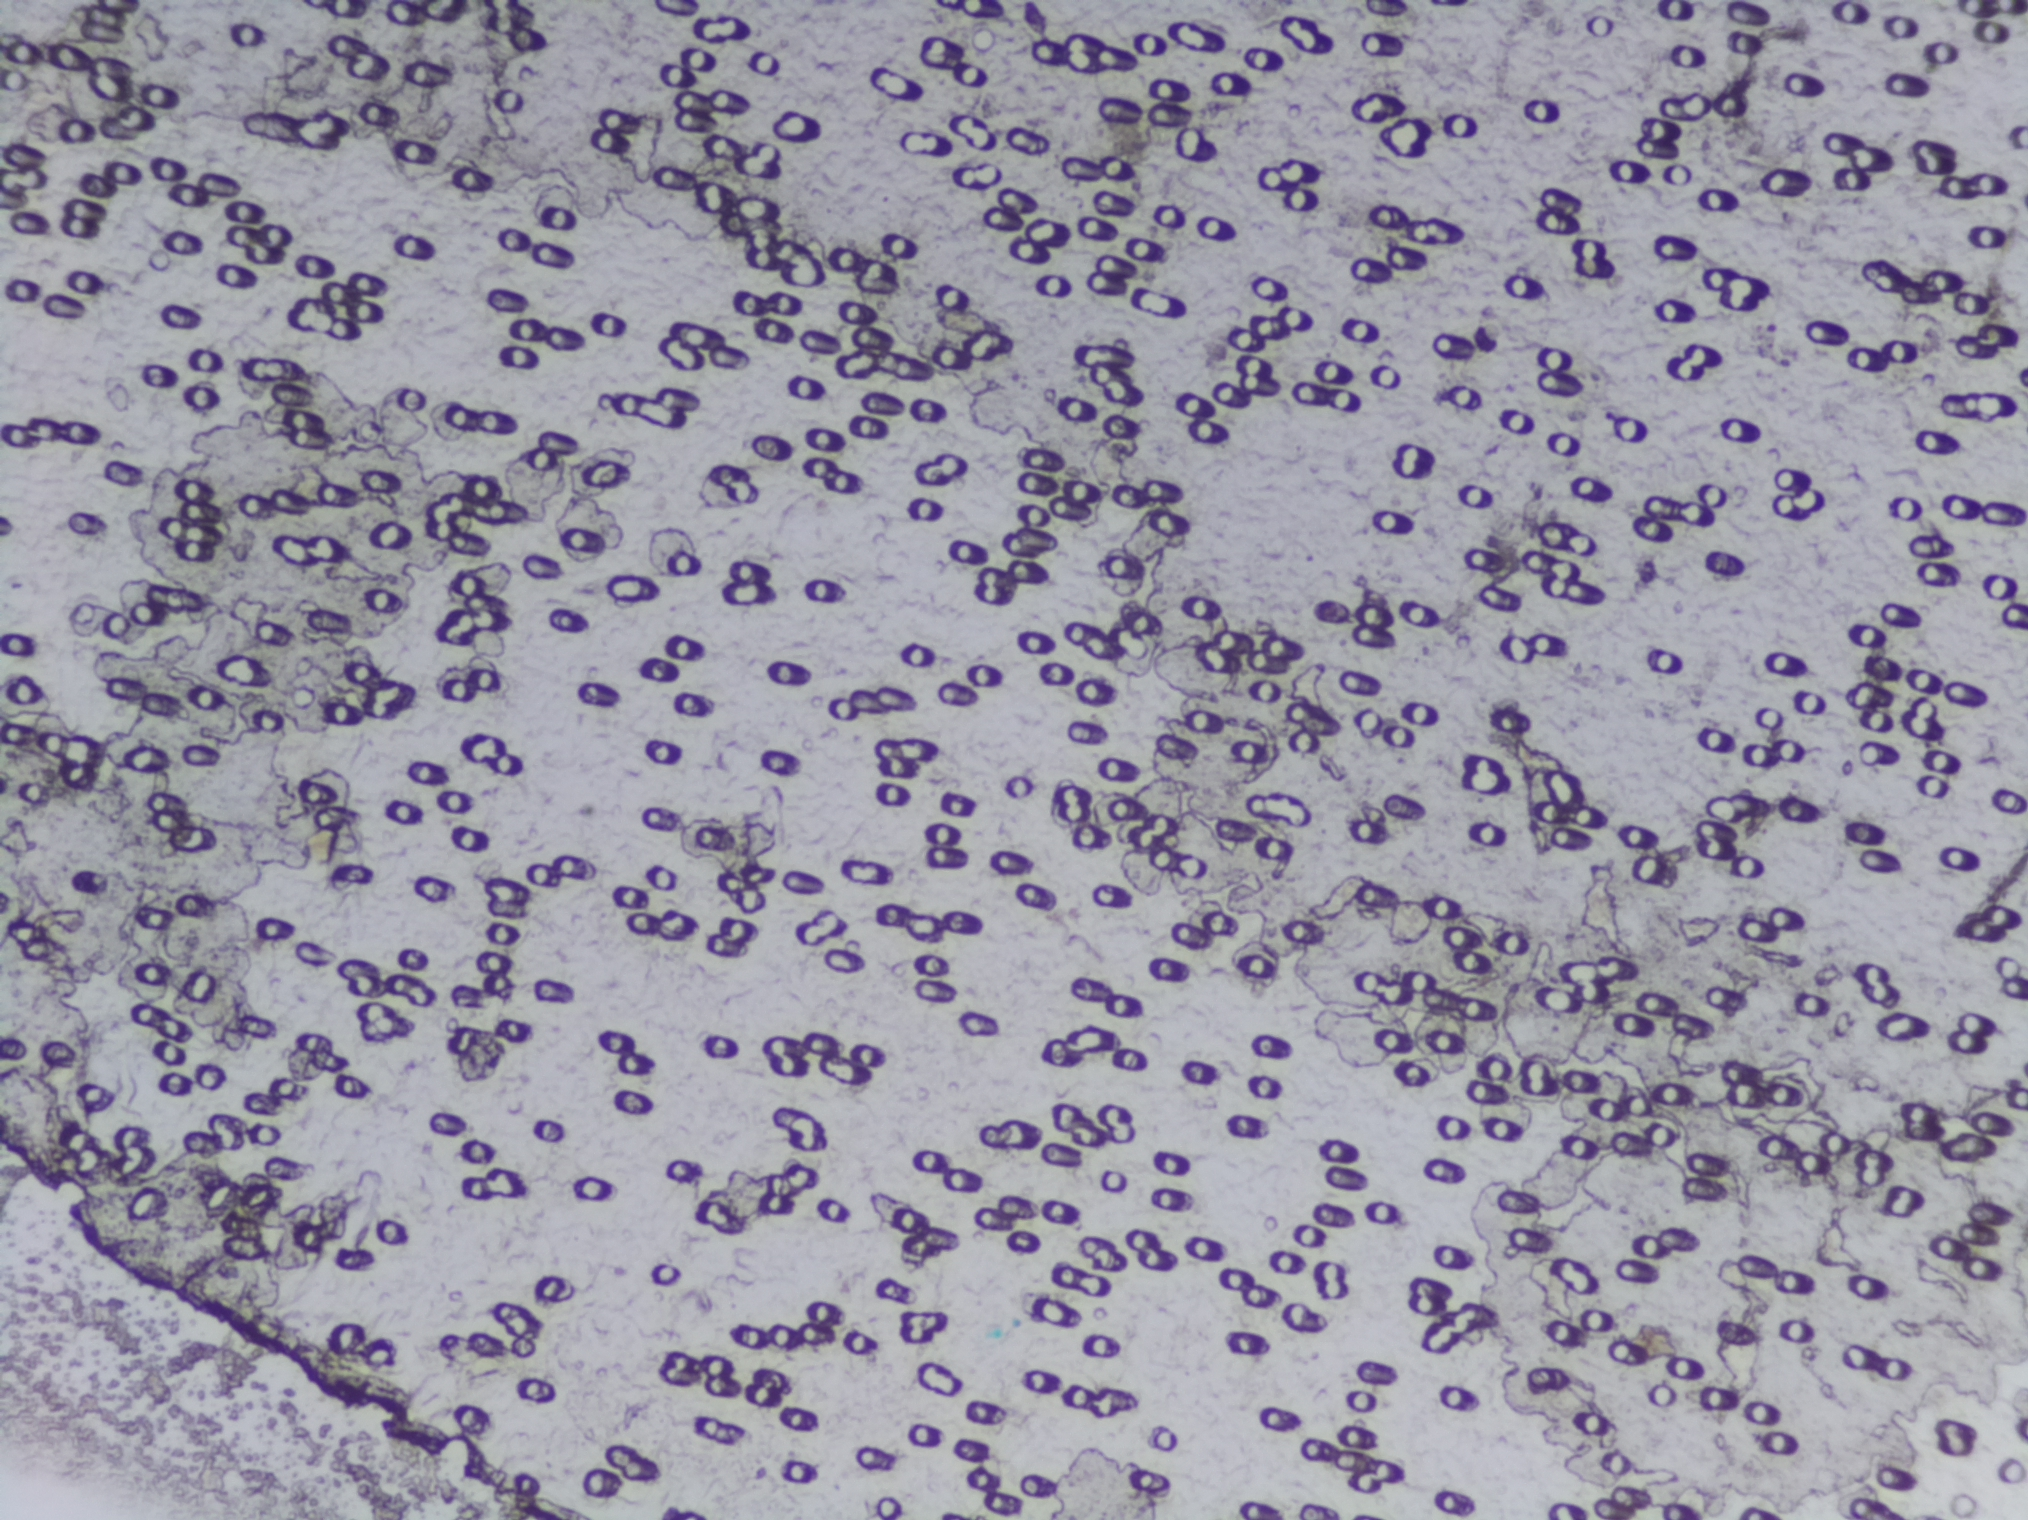
Photomicrograph of a urine filtration membrane, 4× objective.
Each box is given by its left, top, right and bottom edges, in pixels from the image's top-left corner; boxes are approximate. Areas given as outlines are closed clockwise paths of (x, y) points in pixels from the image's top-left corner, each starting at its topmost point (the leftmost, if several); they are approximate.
No Schistosoma egg is outlined in this image's expert annotation.